Urine filtration membrane under a 4× objective, photographed by an automated digital microscope.
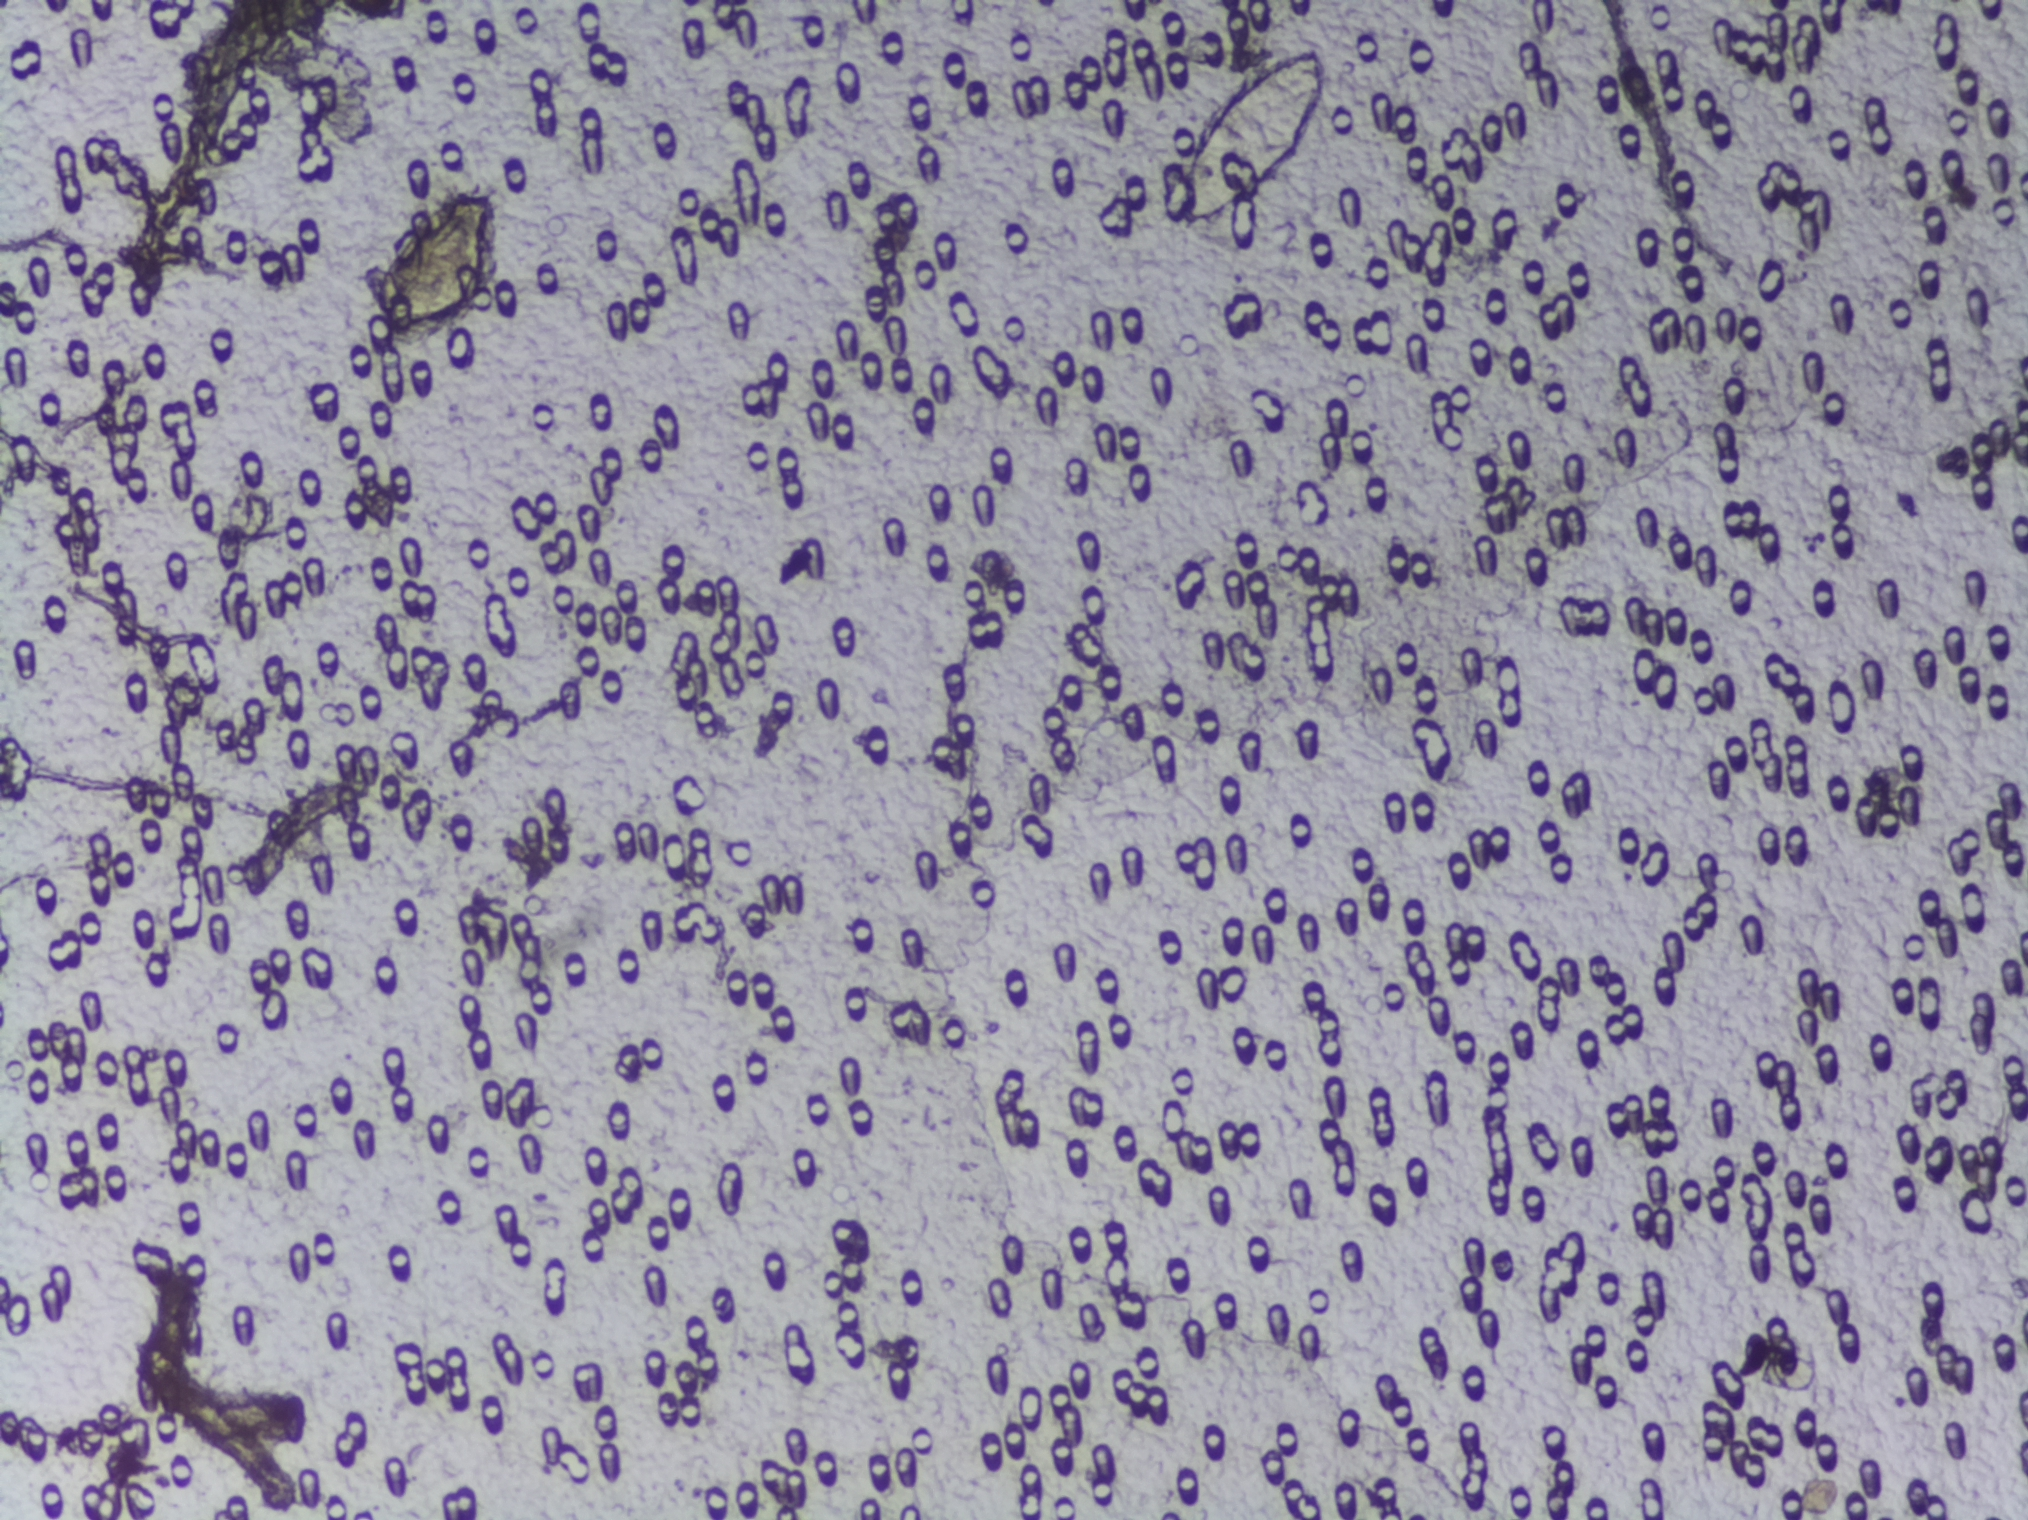
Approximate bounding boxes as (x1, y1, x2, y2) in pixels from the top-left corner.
Schistosoma egg areas, outlined: (1172, 46, 1334, 237). A single outlined area may contain several eggs.